Photomicrograph of a urine filtration membrane, 4× objective.
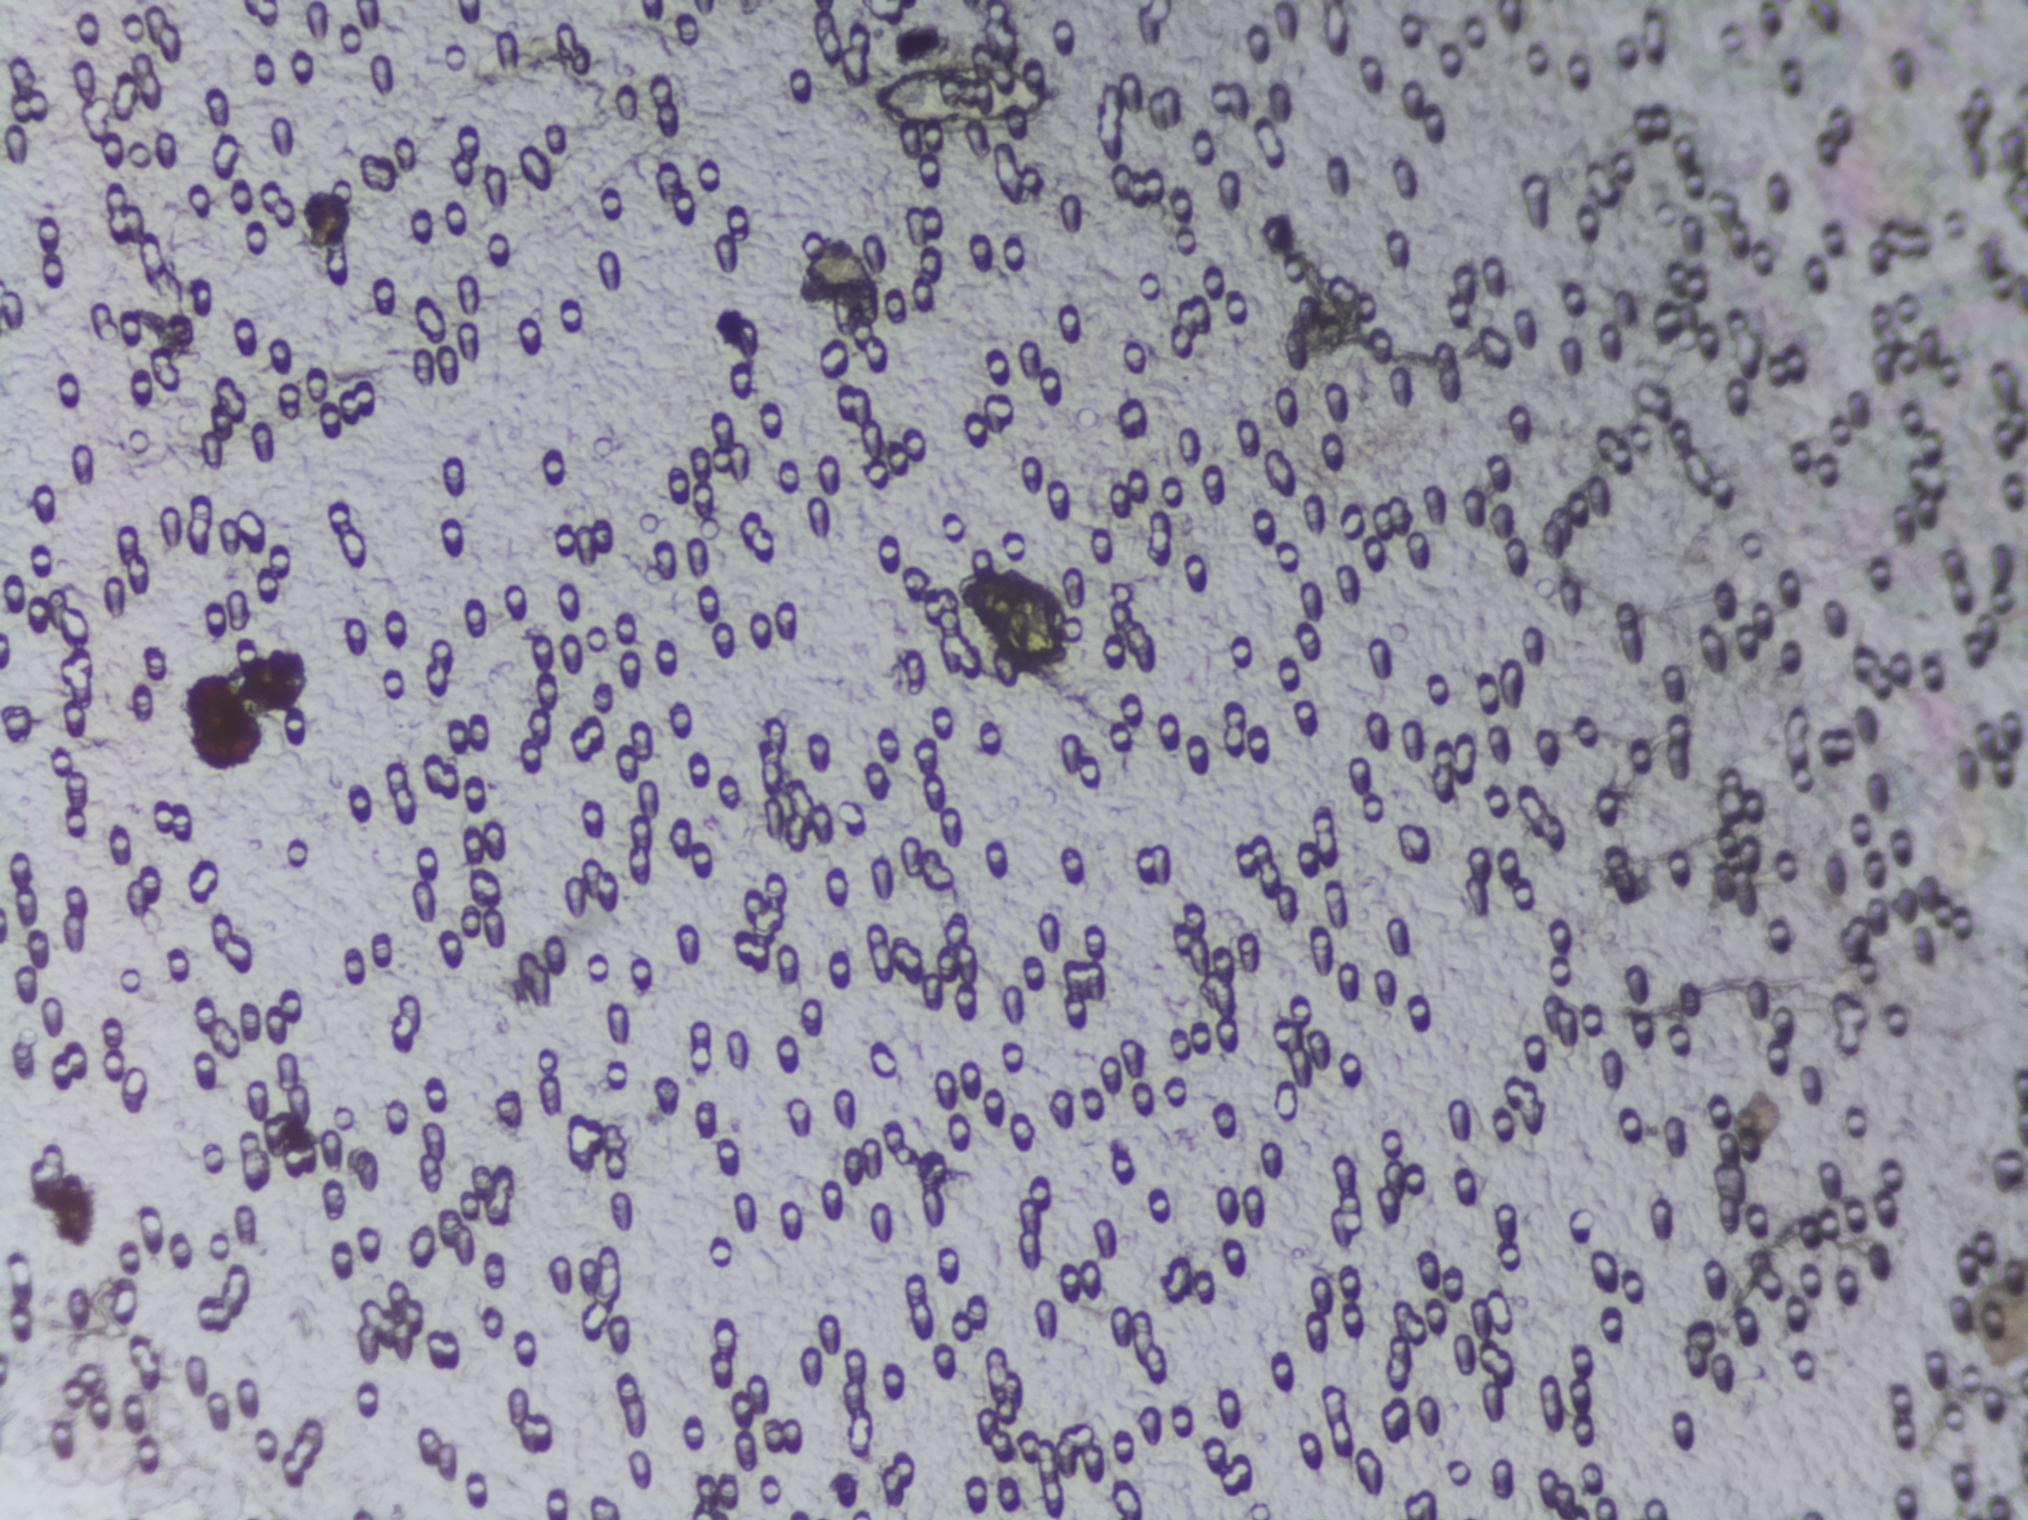
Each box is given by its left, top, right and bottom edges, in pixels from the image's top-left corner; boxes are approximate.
Two areas of this image are outlined as Schistosoma eggs, from left to right: (left=868, top=61, right=1064, bottom=132) and (left=950, top=564, right=1074, bottom=675). About 0.7% of the image's pixels are marked (the marked pixels themselves, not the boxes around them). Eggs that touch can end up inside the same outlined area.